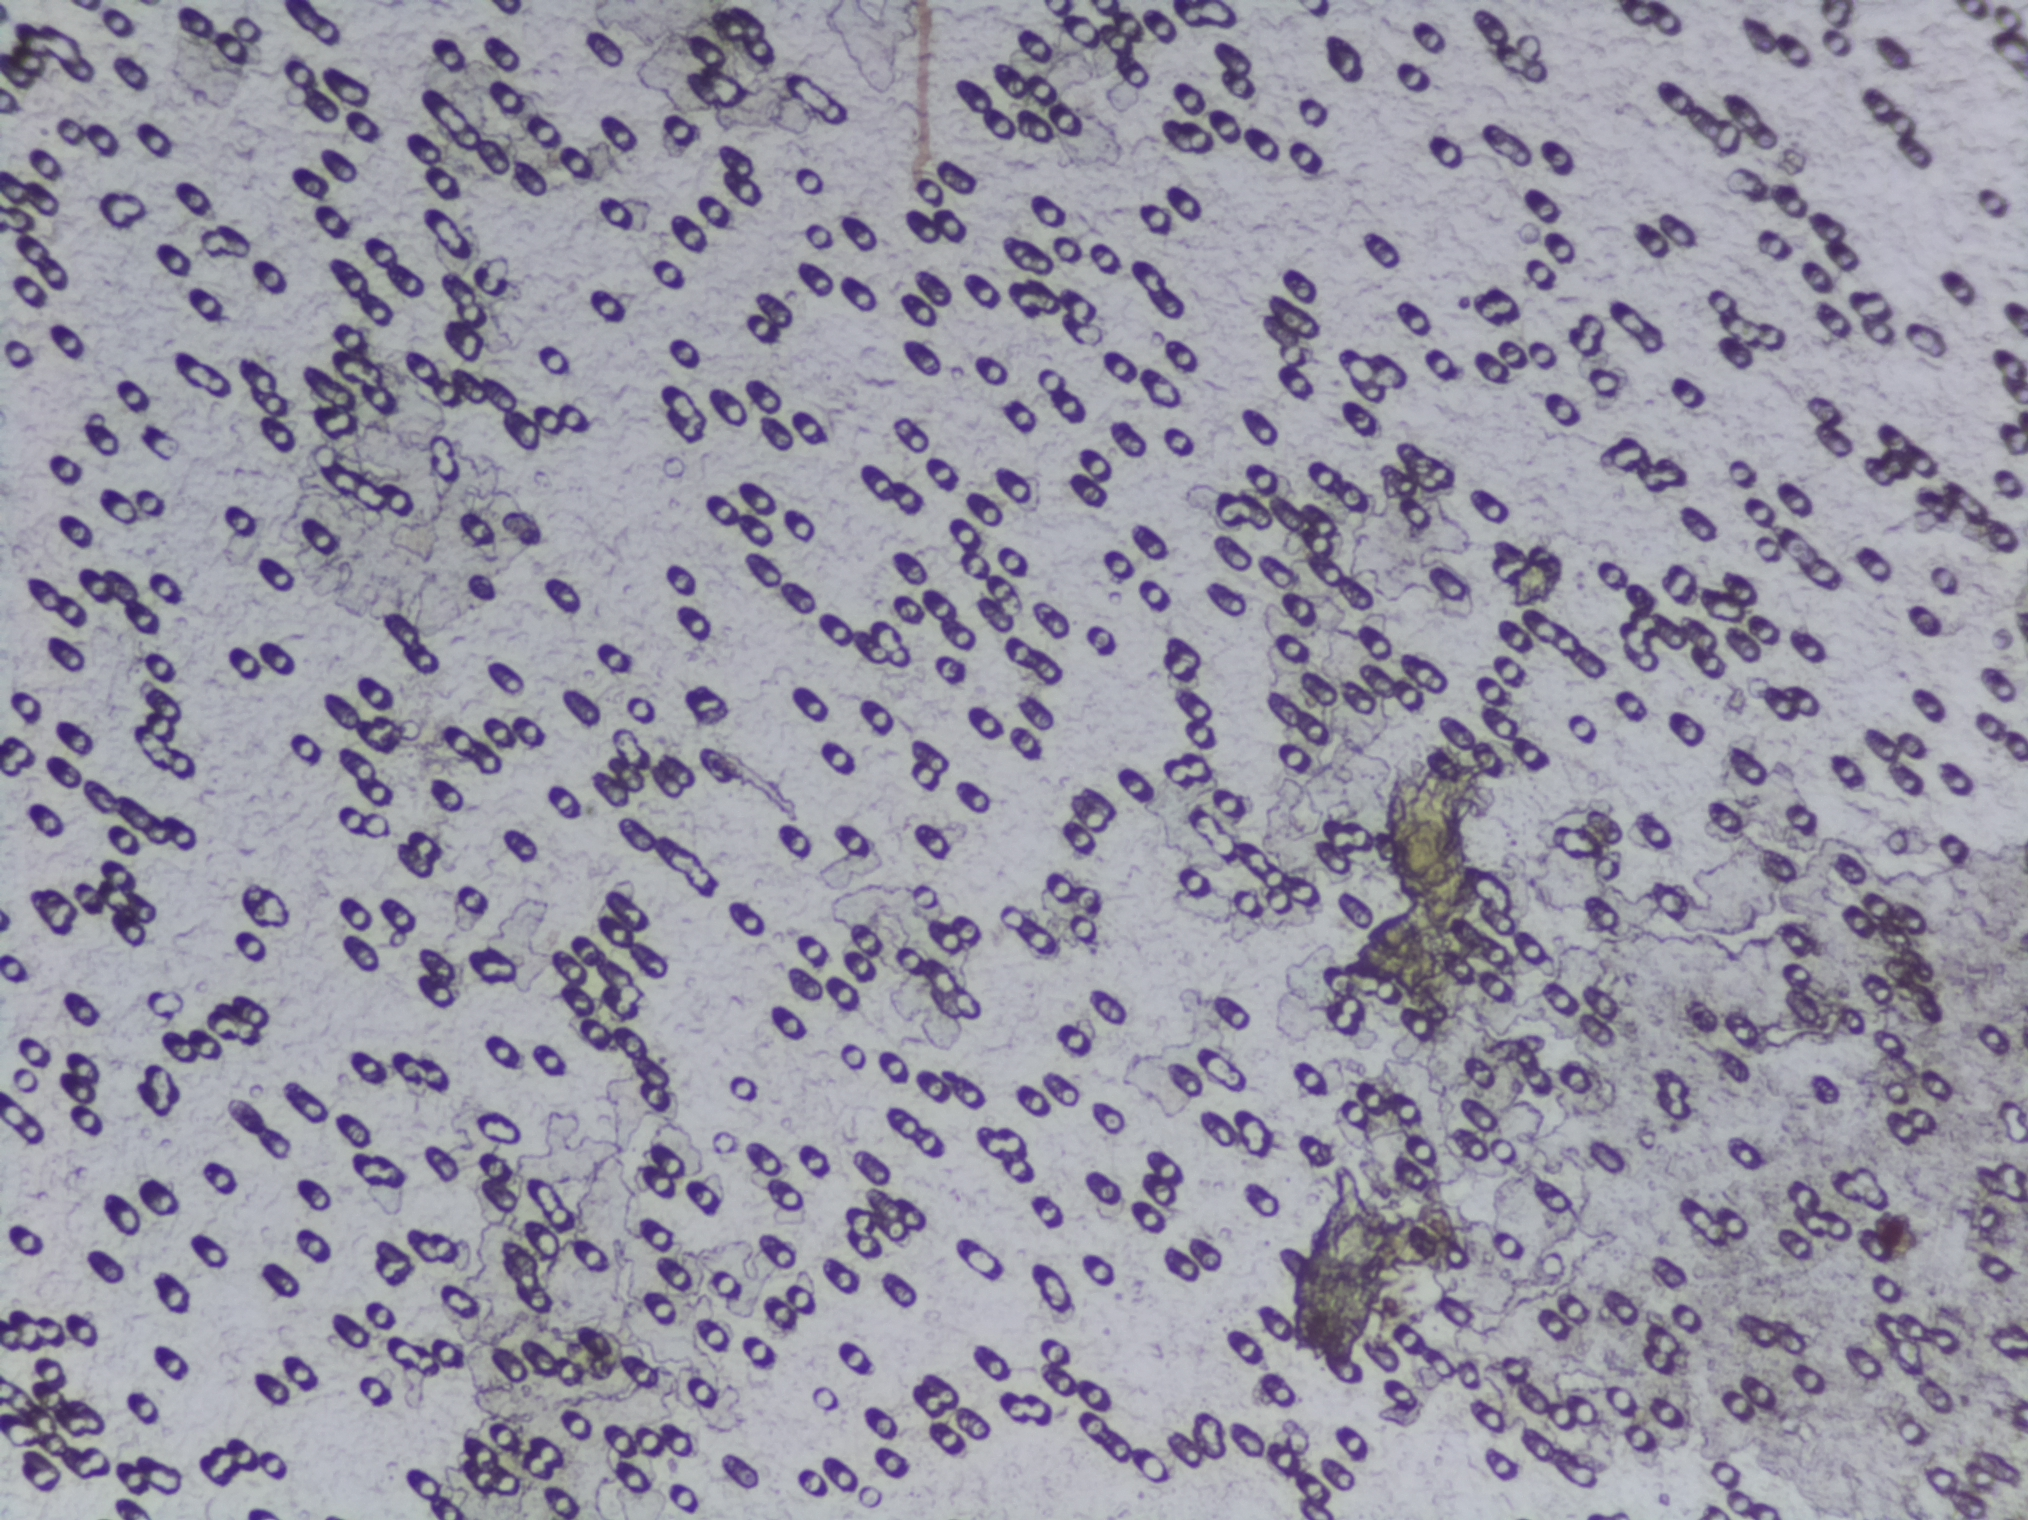
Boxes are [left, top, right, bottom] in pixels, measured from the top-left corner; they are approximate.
The expert annotation marks no Schistosoma egg in this field of view.
Photograph from an automated digital microscope: urine filter membrane, 4× objective.